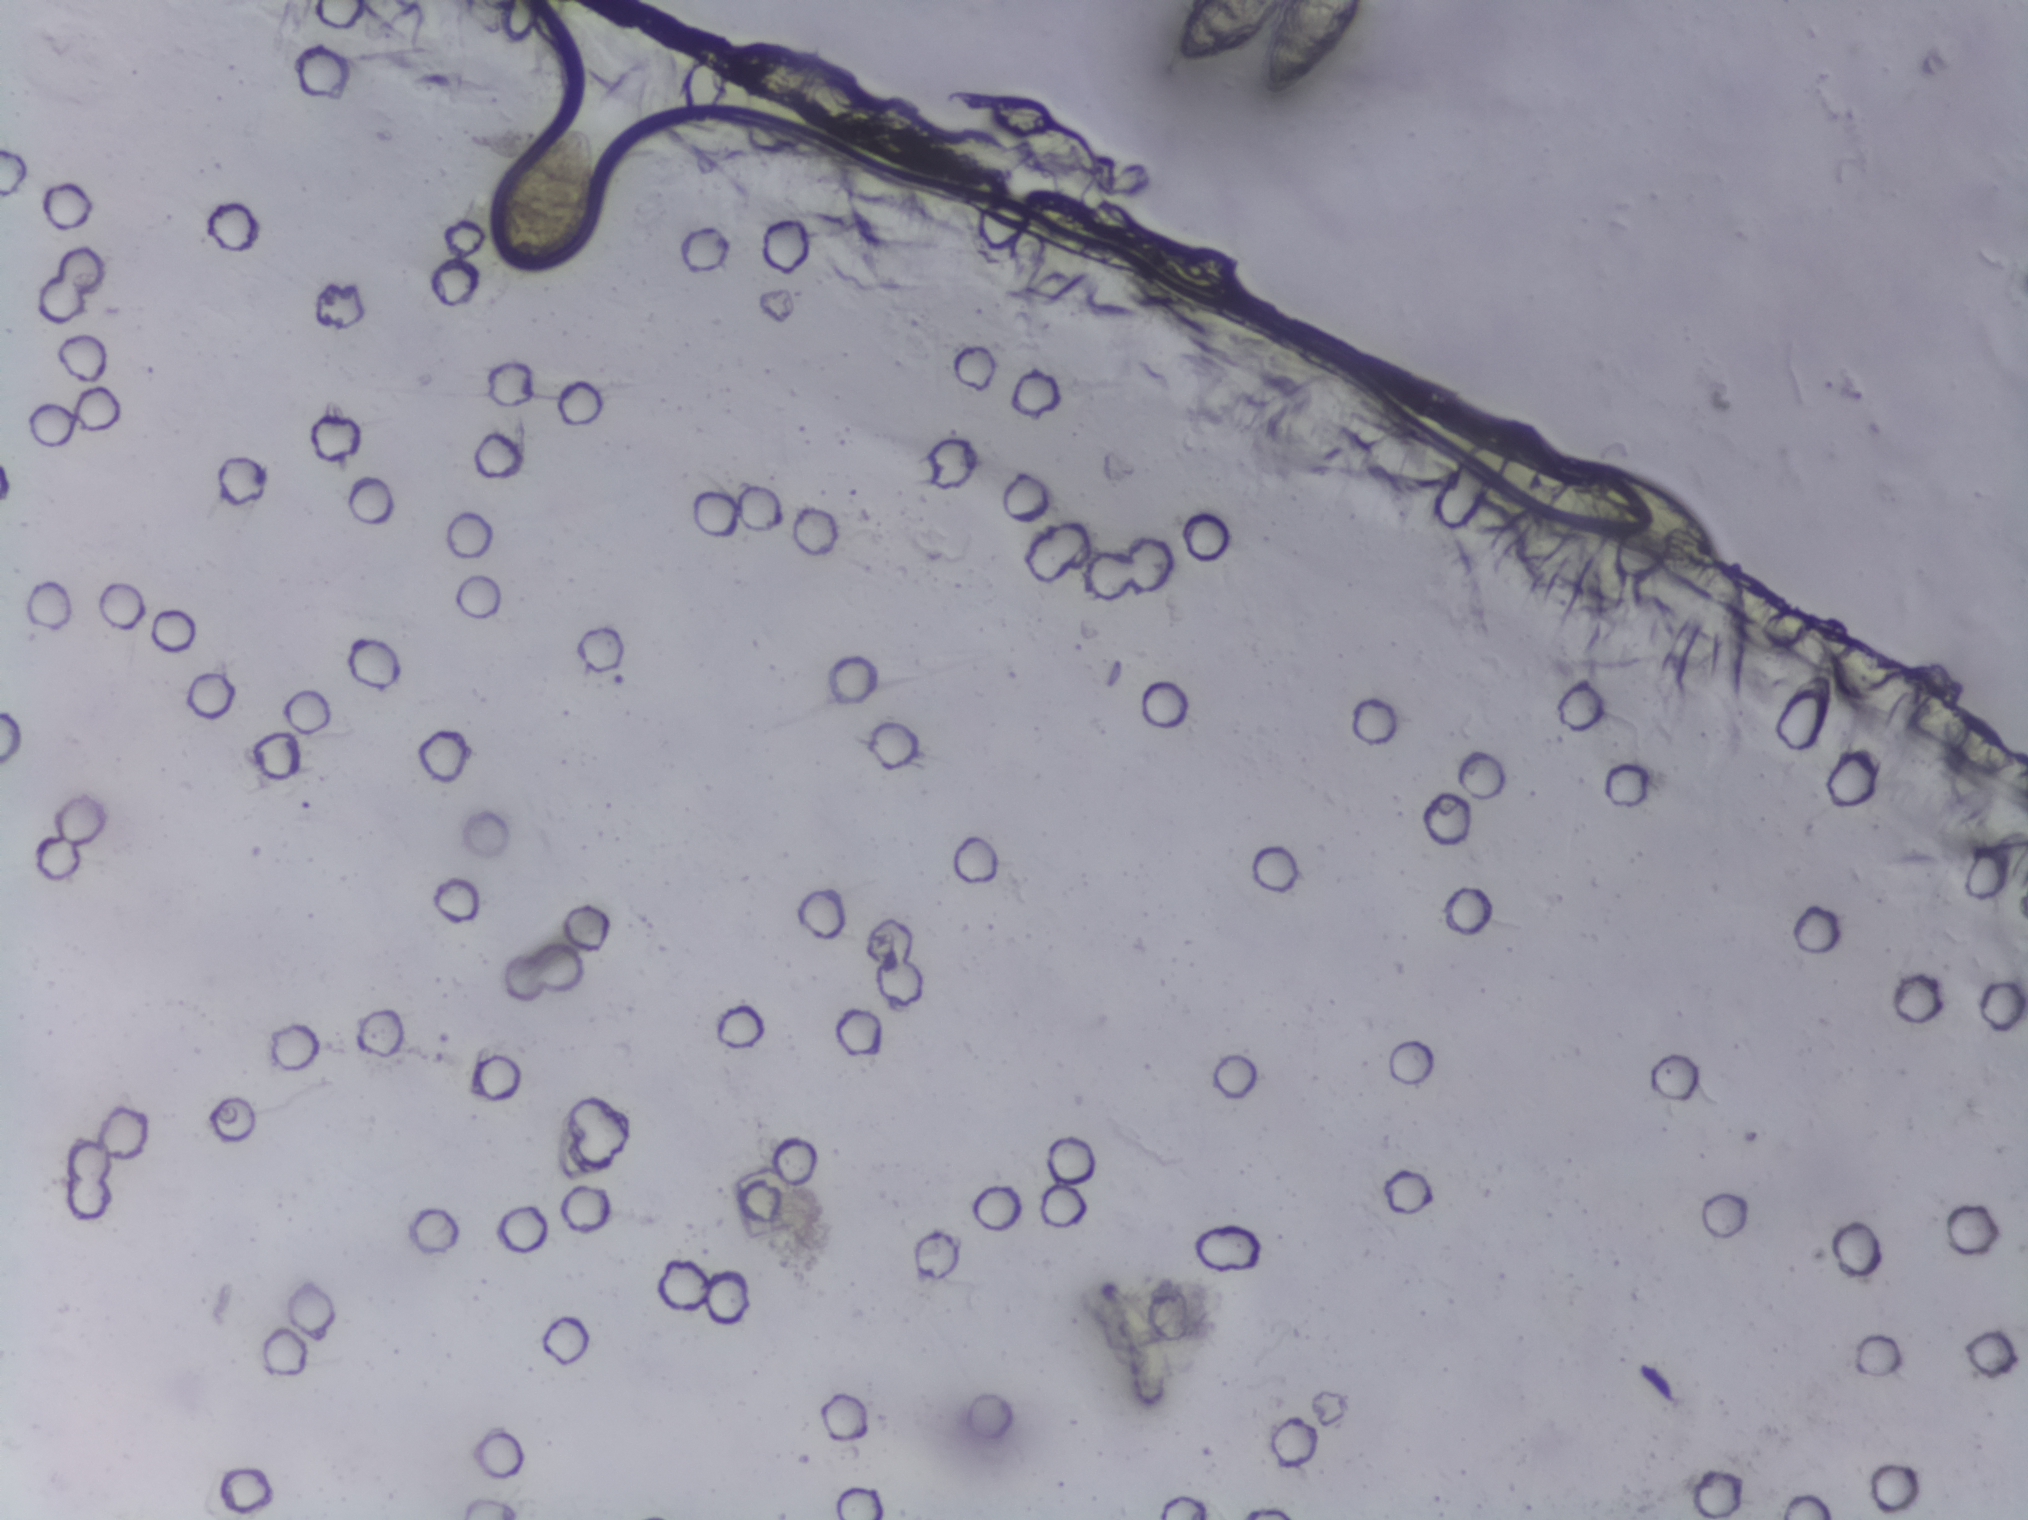
Microscope photograph (4× objective) of a membrane that a urine sample was filtered through. The image covers about 1.5 × 1.1 mm of the membrane.
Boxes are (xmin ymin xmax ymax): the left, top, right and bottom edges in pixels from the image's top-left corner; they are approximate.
The expert annotation outlines Schistosoma eggs at (xmin=498 ymin=119 xmax=596 ymax=269) and (xmin=1168 ymin=0 xmax=1370 ymax=99) (reaching the top edge of the frame) (left to right). The marked pixels themselves, not the boxes around them, cover about 0.7% of the image. A single outlined area may contain several eggs.